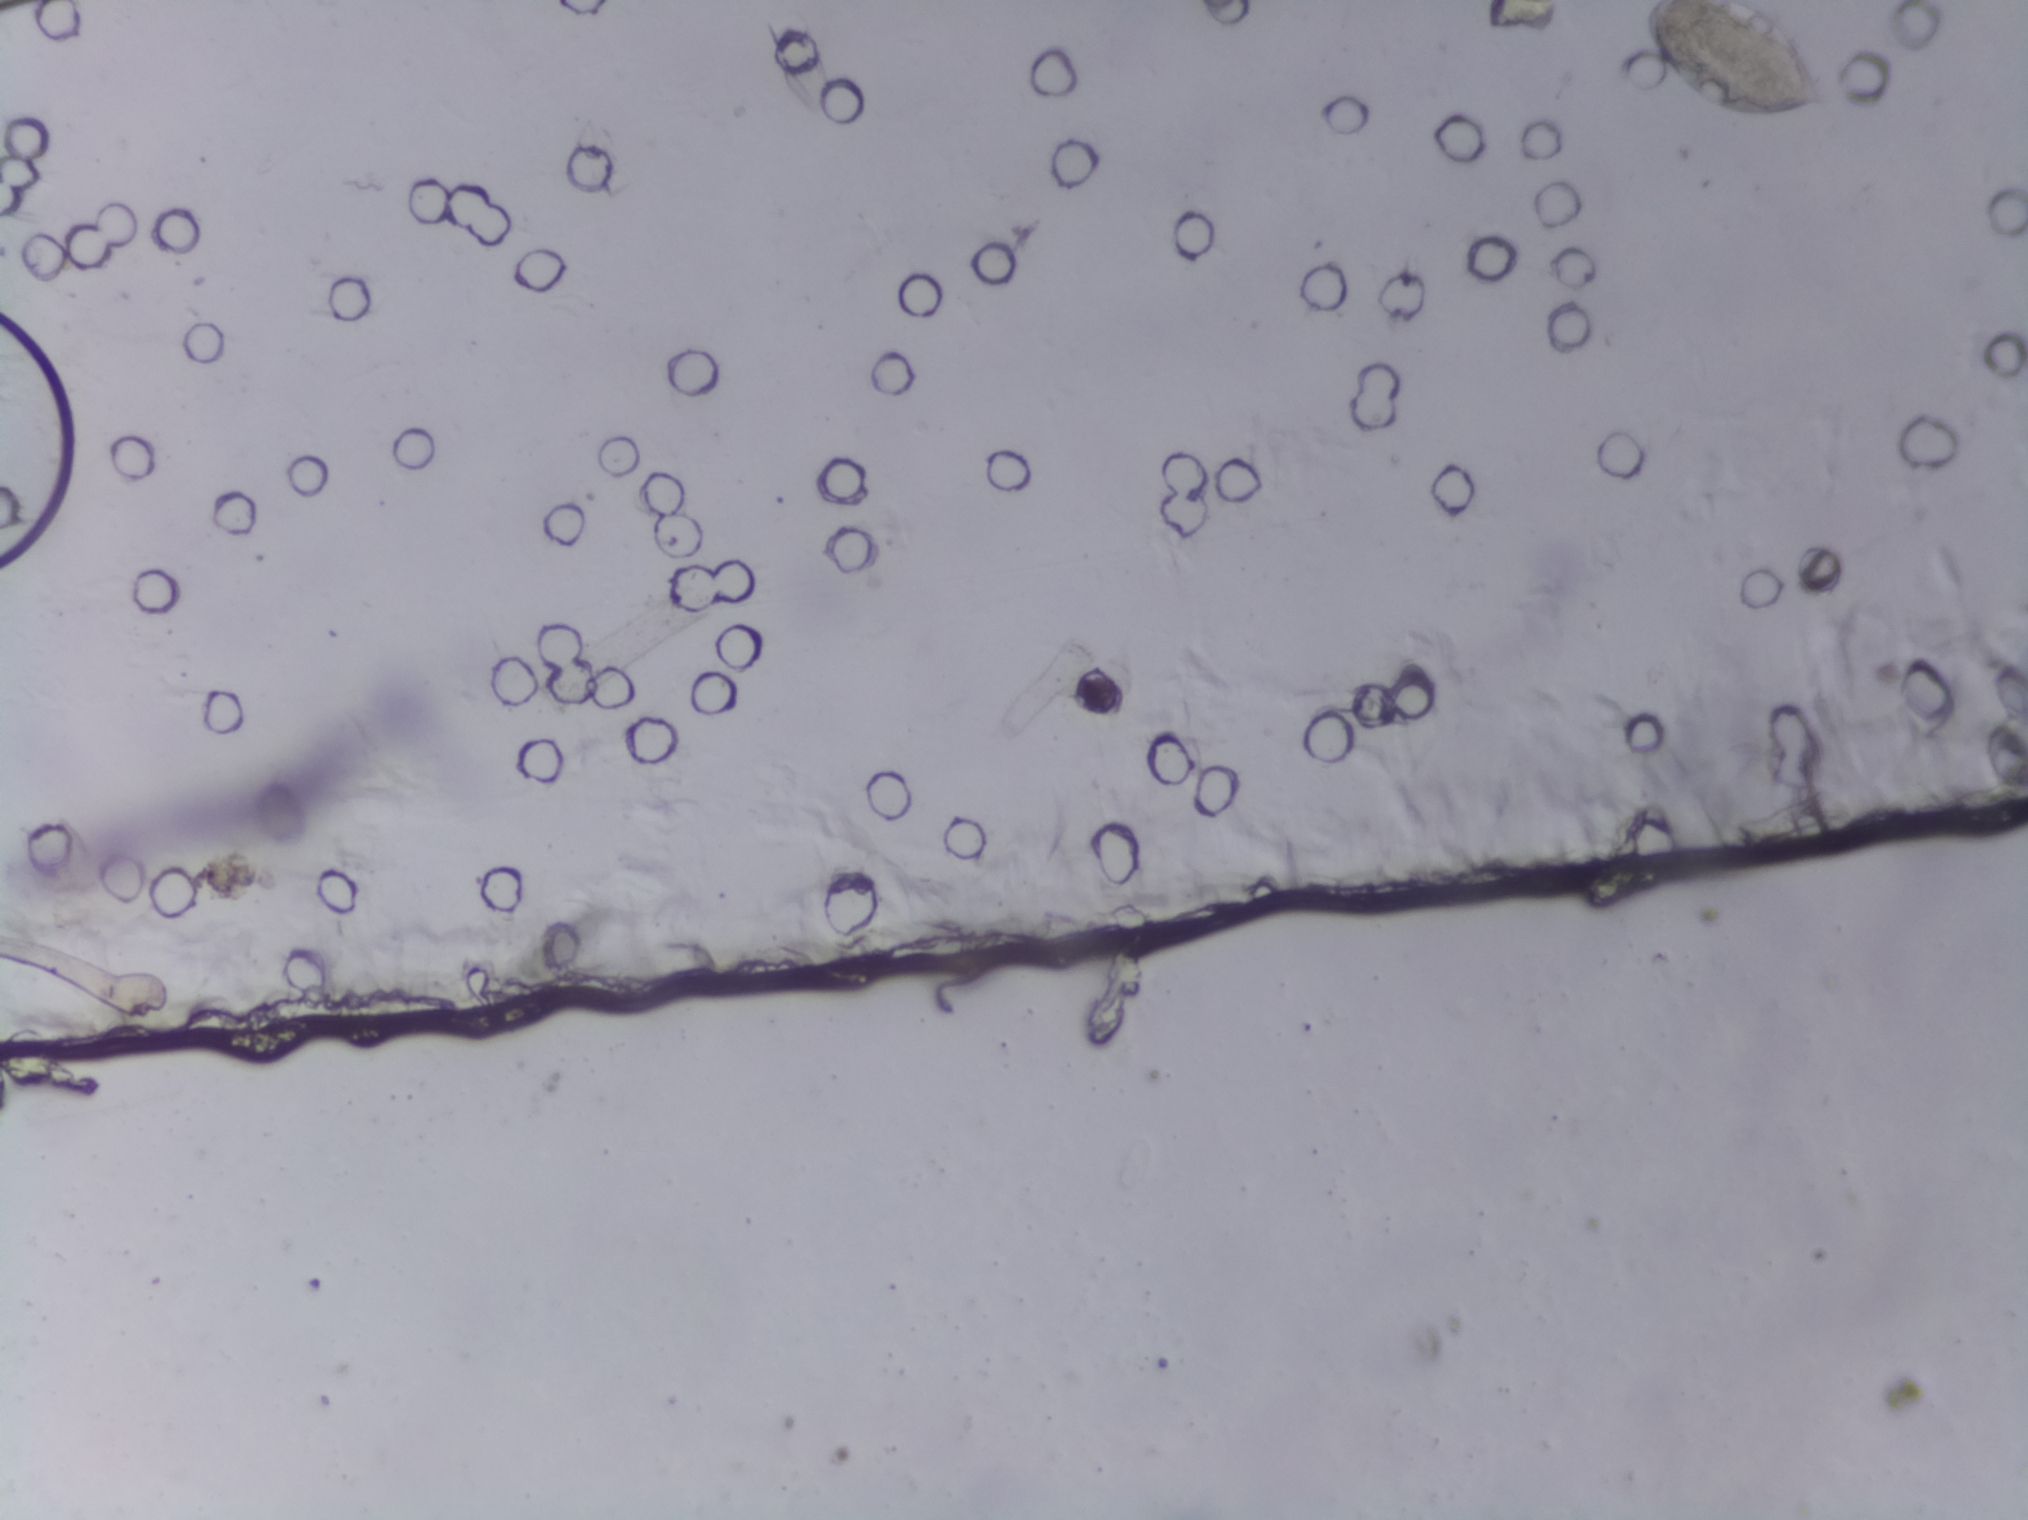
Urine filter membrane photographed through a 4× microscope objective.
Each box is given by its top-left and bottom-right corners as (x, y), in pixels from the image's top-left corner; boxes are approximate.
Outlined Schistosoma egg areas:
1. top-left (1639, 0), bottom-right (1839, 122) (reaching the top edge of the frame)
Marked pixels, not the box around them: about 0.6% of the image. Eggs that touch can end up inside the same outlined area.